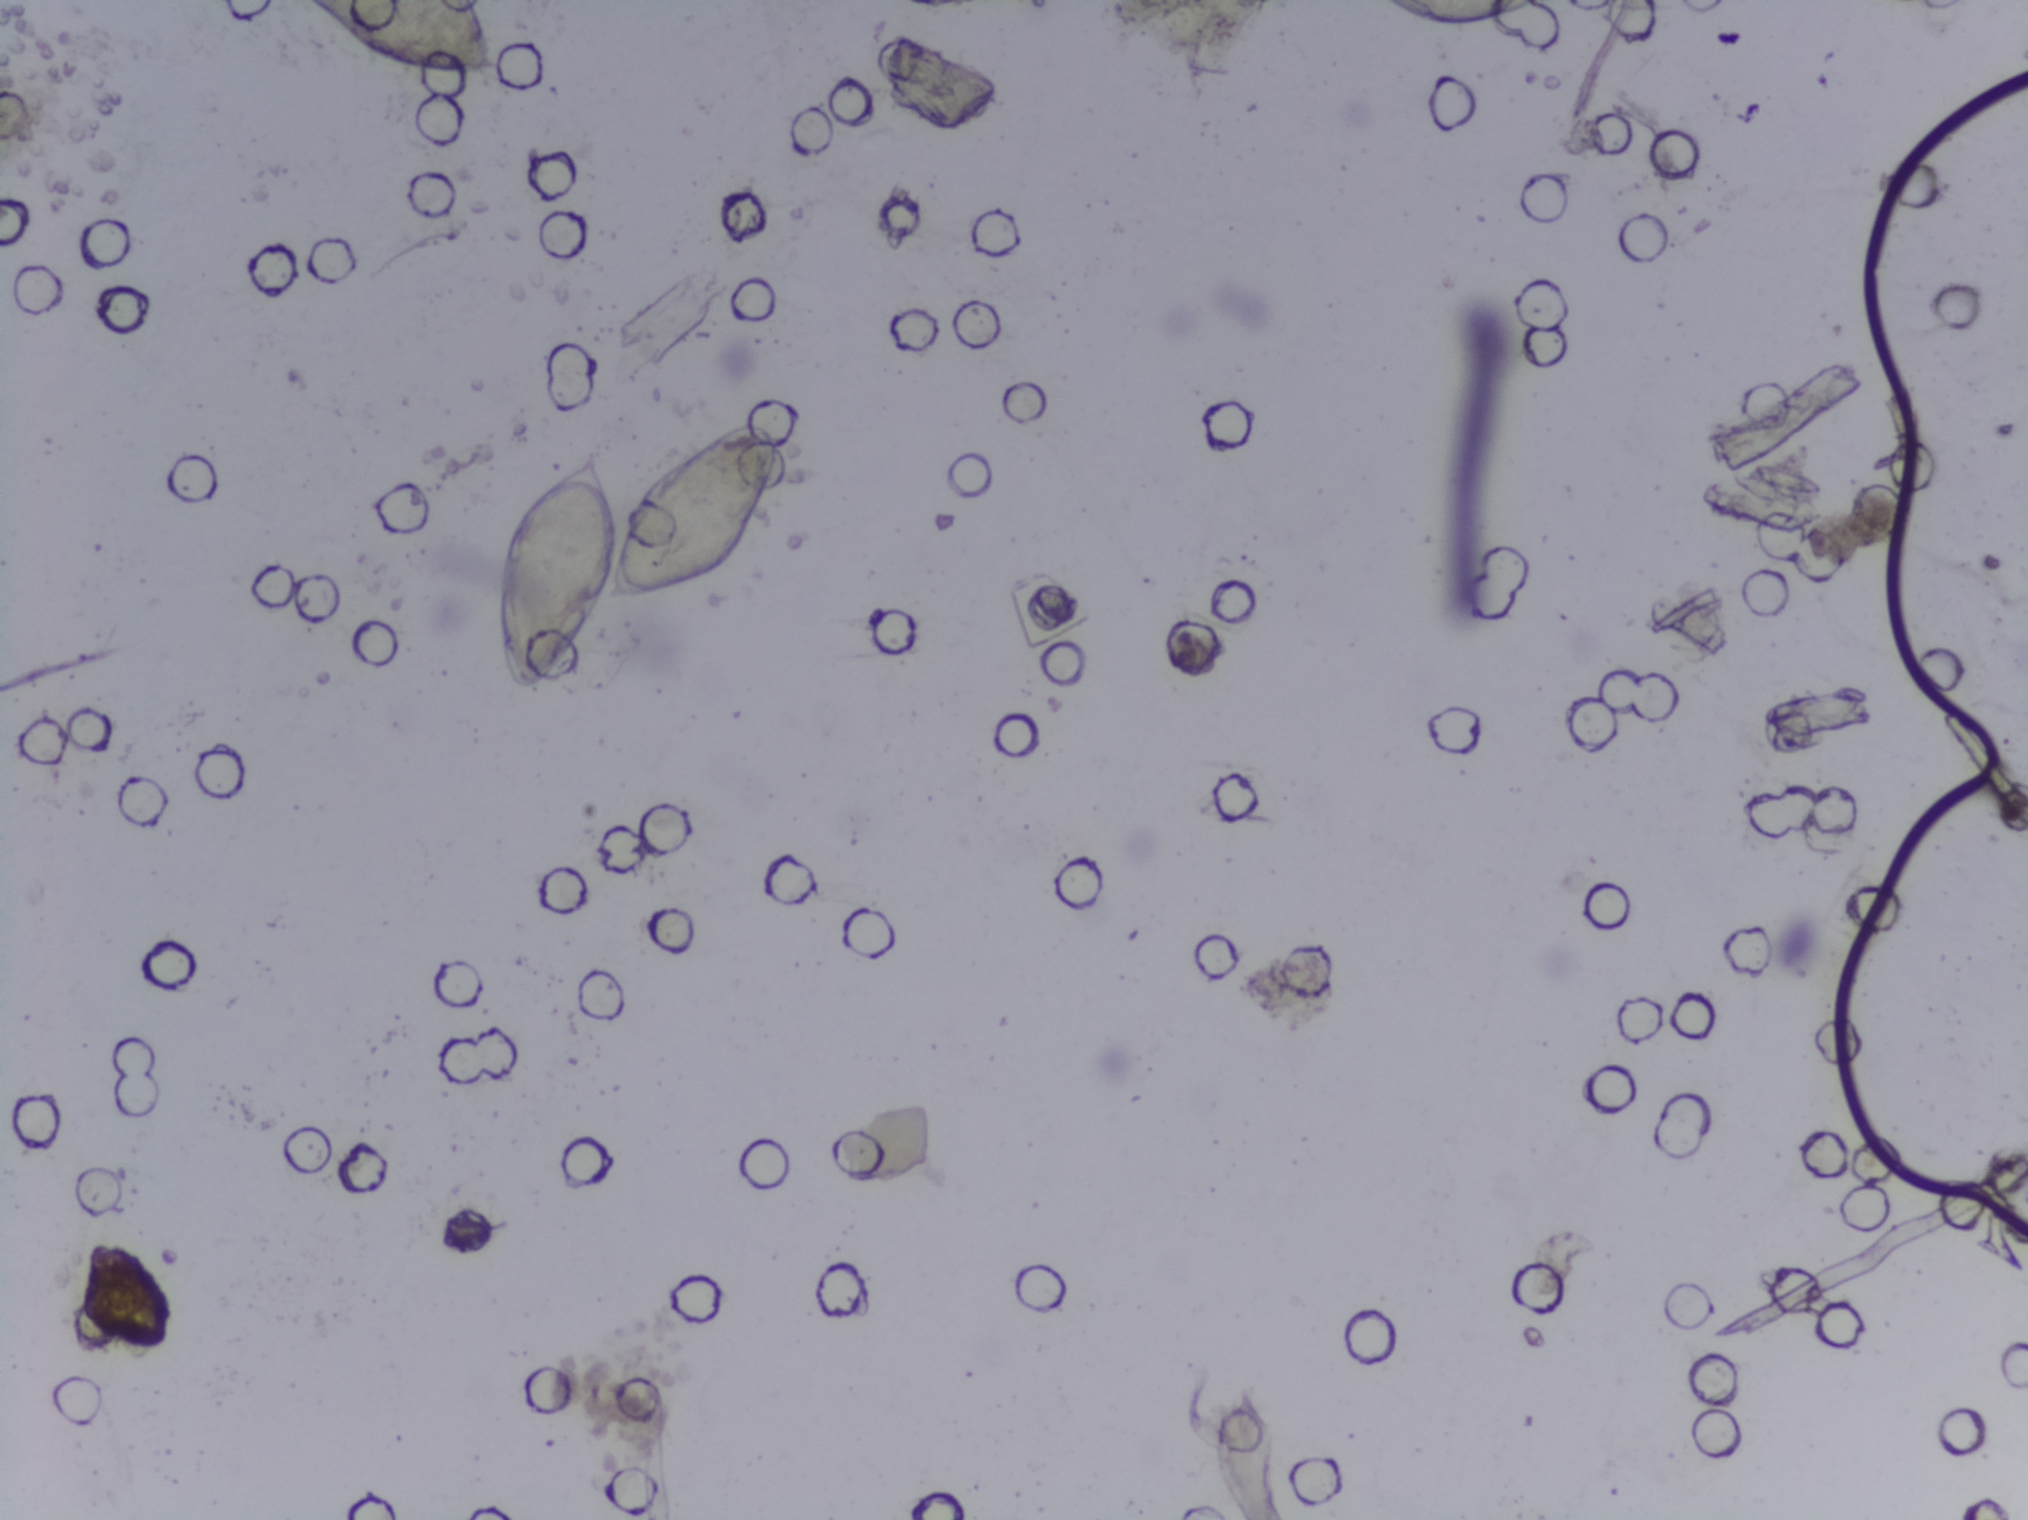
Urine filtration membrane under a 4× objective, photographed by an automated digital microscope. Field of view: about 1.5 mm wide and 1.1 mm high.
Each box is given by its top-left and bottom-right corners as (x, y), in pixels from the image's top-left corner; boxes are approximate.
Schistosoma eggs are outlined in the expert annotation at top-left (301, 0), bottom-right (510, 80) (reaching the top edge of the frame) and top-left (485, 419), bottom-right (779, 695) (left to right). A single outlined area may contain several eggs.